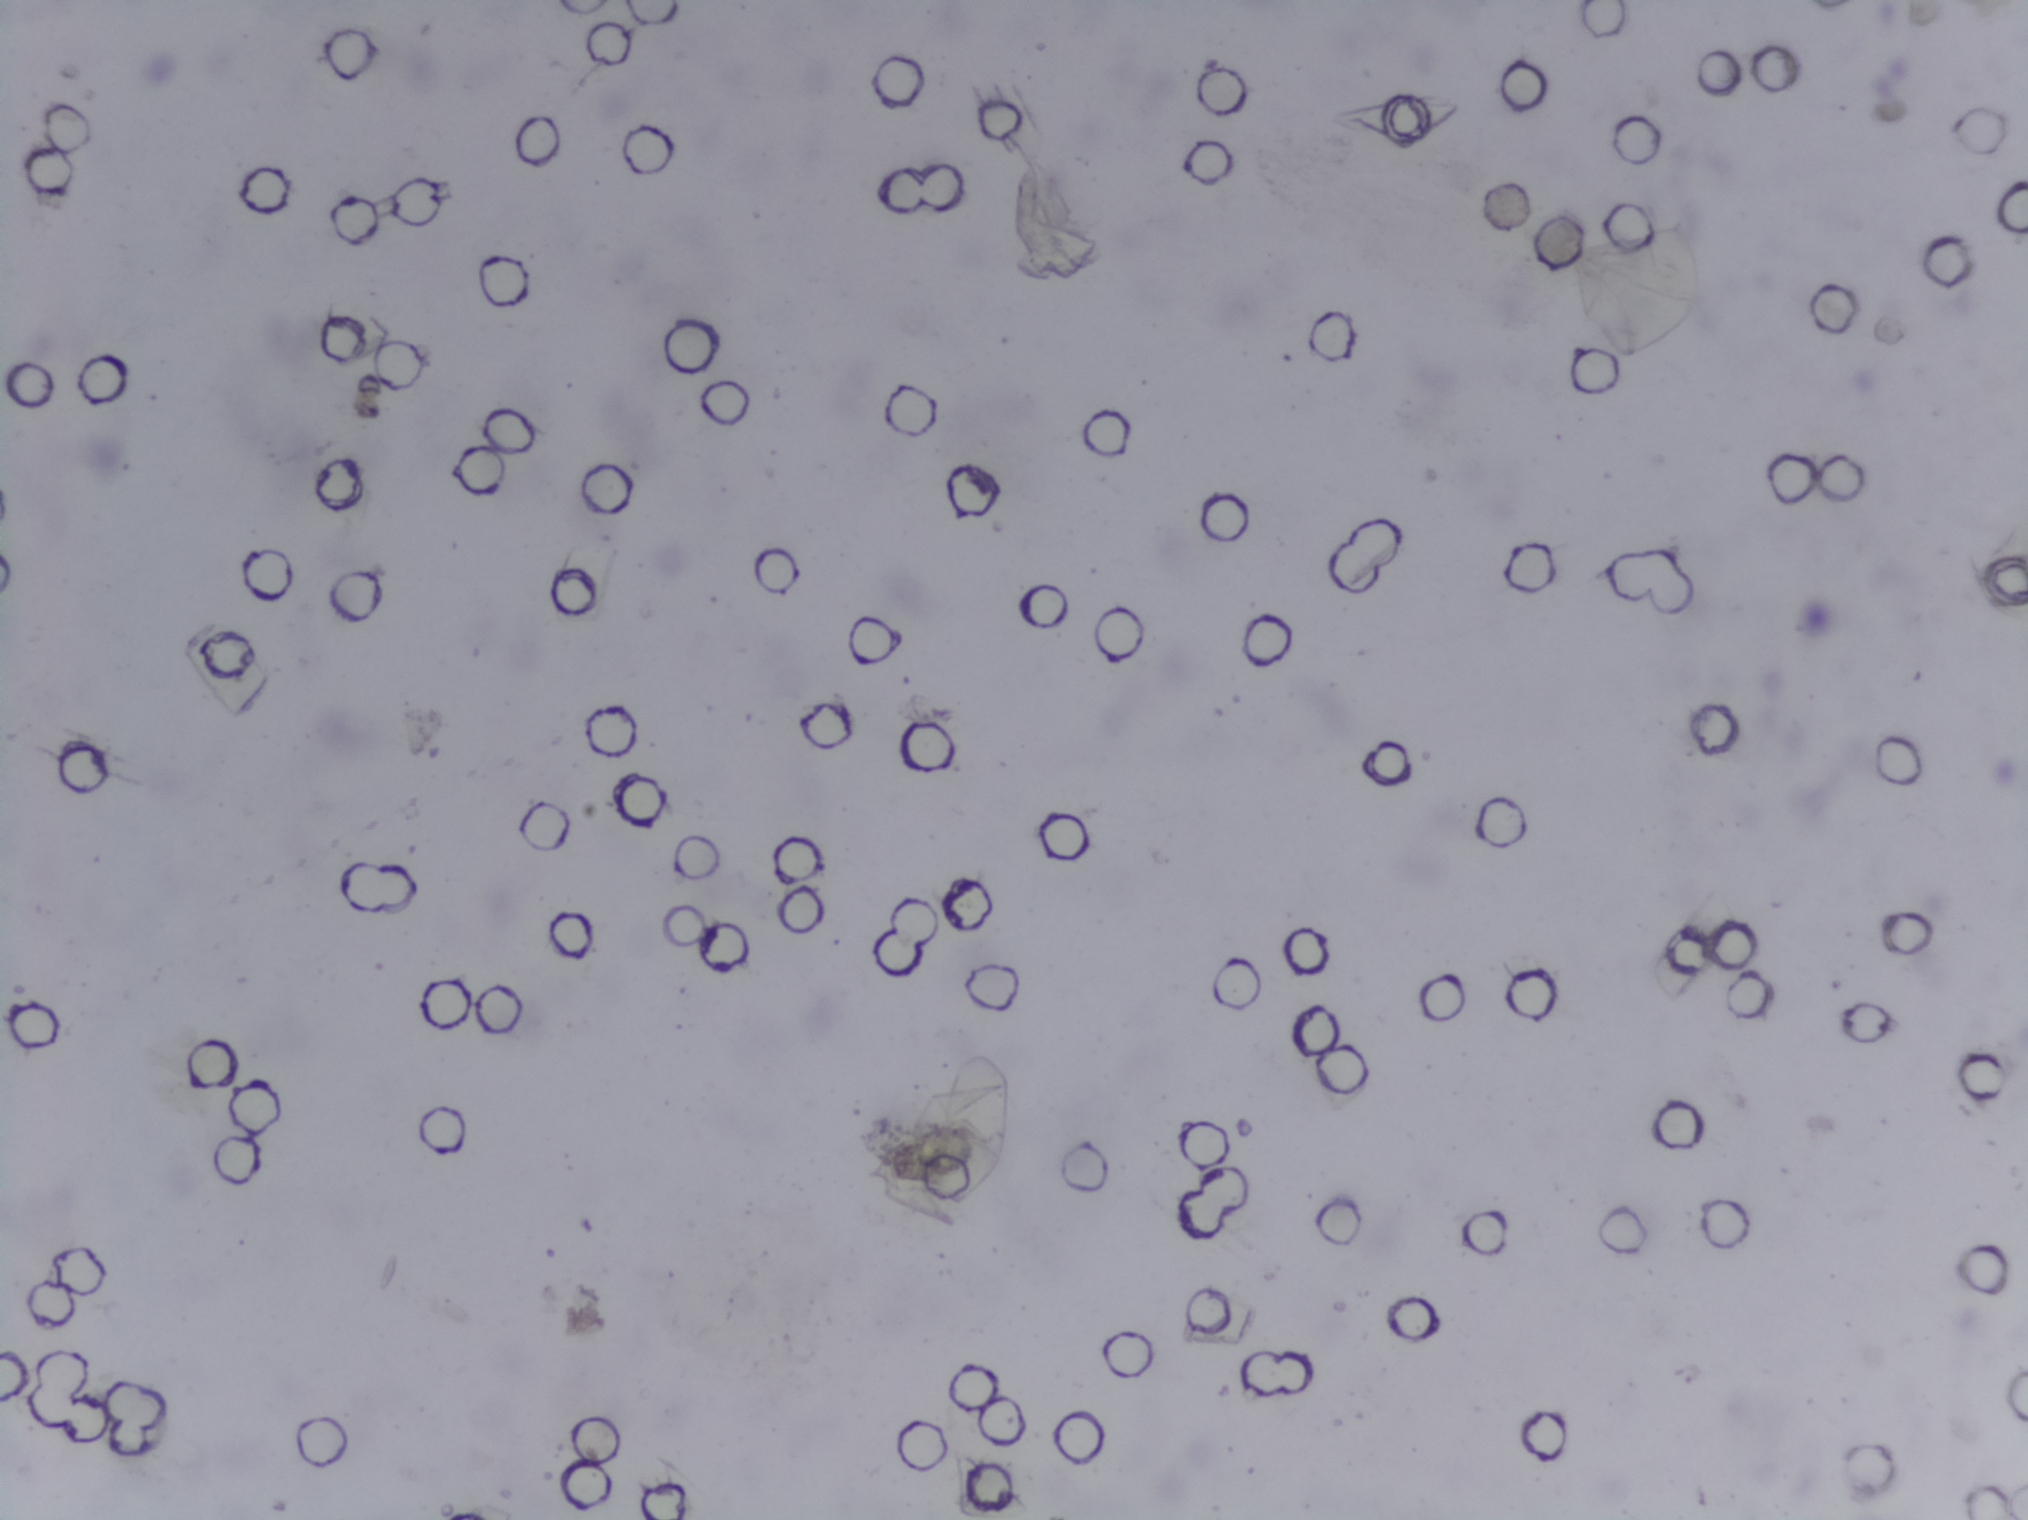
One field of view of a urine filter membrane, 4× objective, 2028 × 1520 pixels. Field of view: about 1.5 mm wide and 1.1 mm high.
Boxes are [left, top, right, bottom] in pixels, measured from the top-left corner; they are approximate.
The expert annotation marks no Schistosoma egg in this field of view.